One field of view of a urine filter membrane, 4× objective, 2028 × 1520 pixels. Field of view: about 1.5 mm wide and 1.1 mm high.
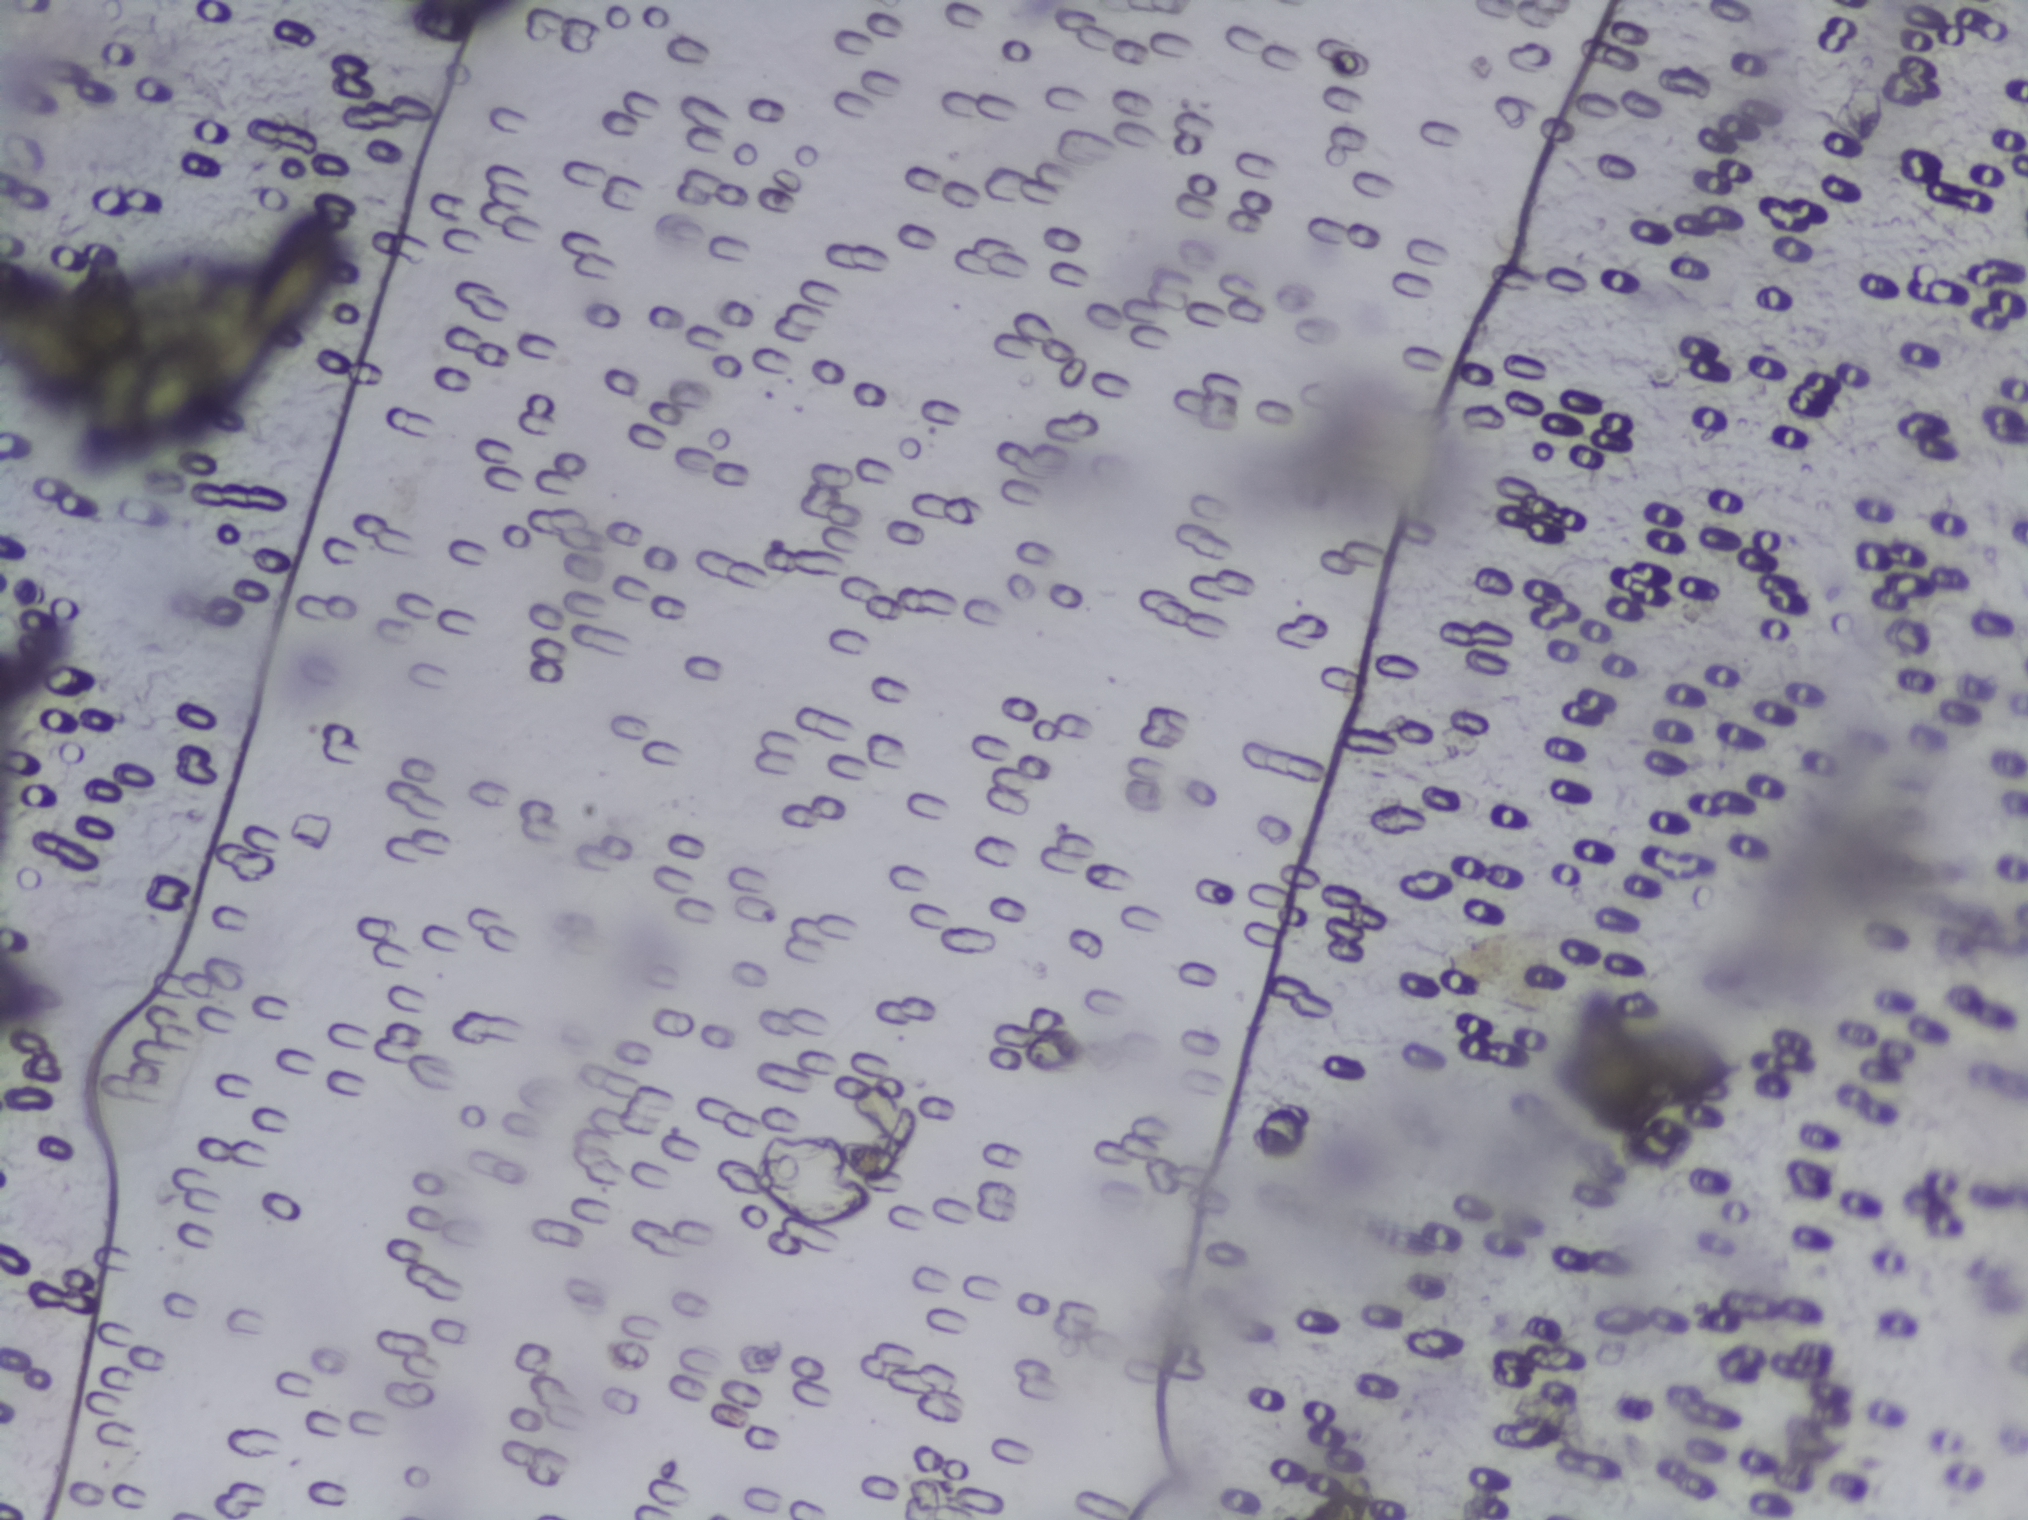
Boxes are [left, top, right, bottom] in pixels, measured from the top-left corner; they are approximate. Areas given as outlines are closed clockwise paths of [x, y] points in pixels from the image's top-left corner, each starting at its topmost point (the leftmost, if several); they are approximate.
No area of this image was outlined as a Schistosoma egg.